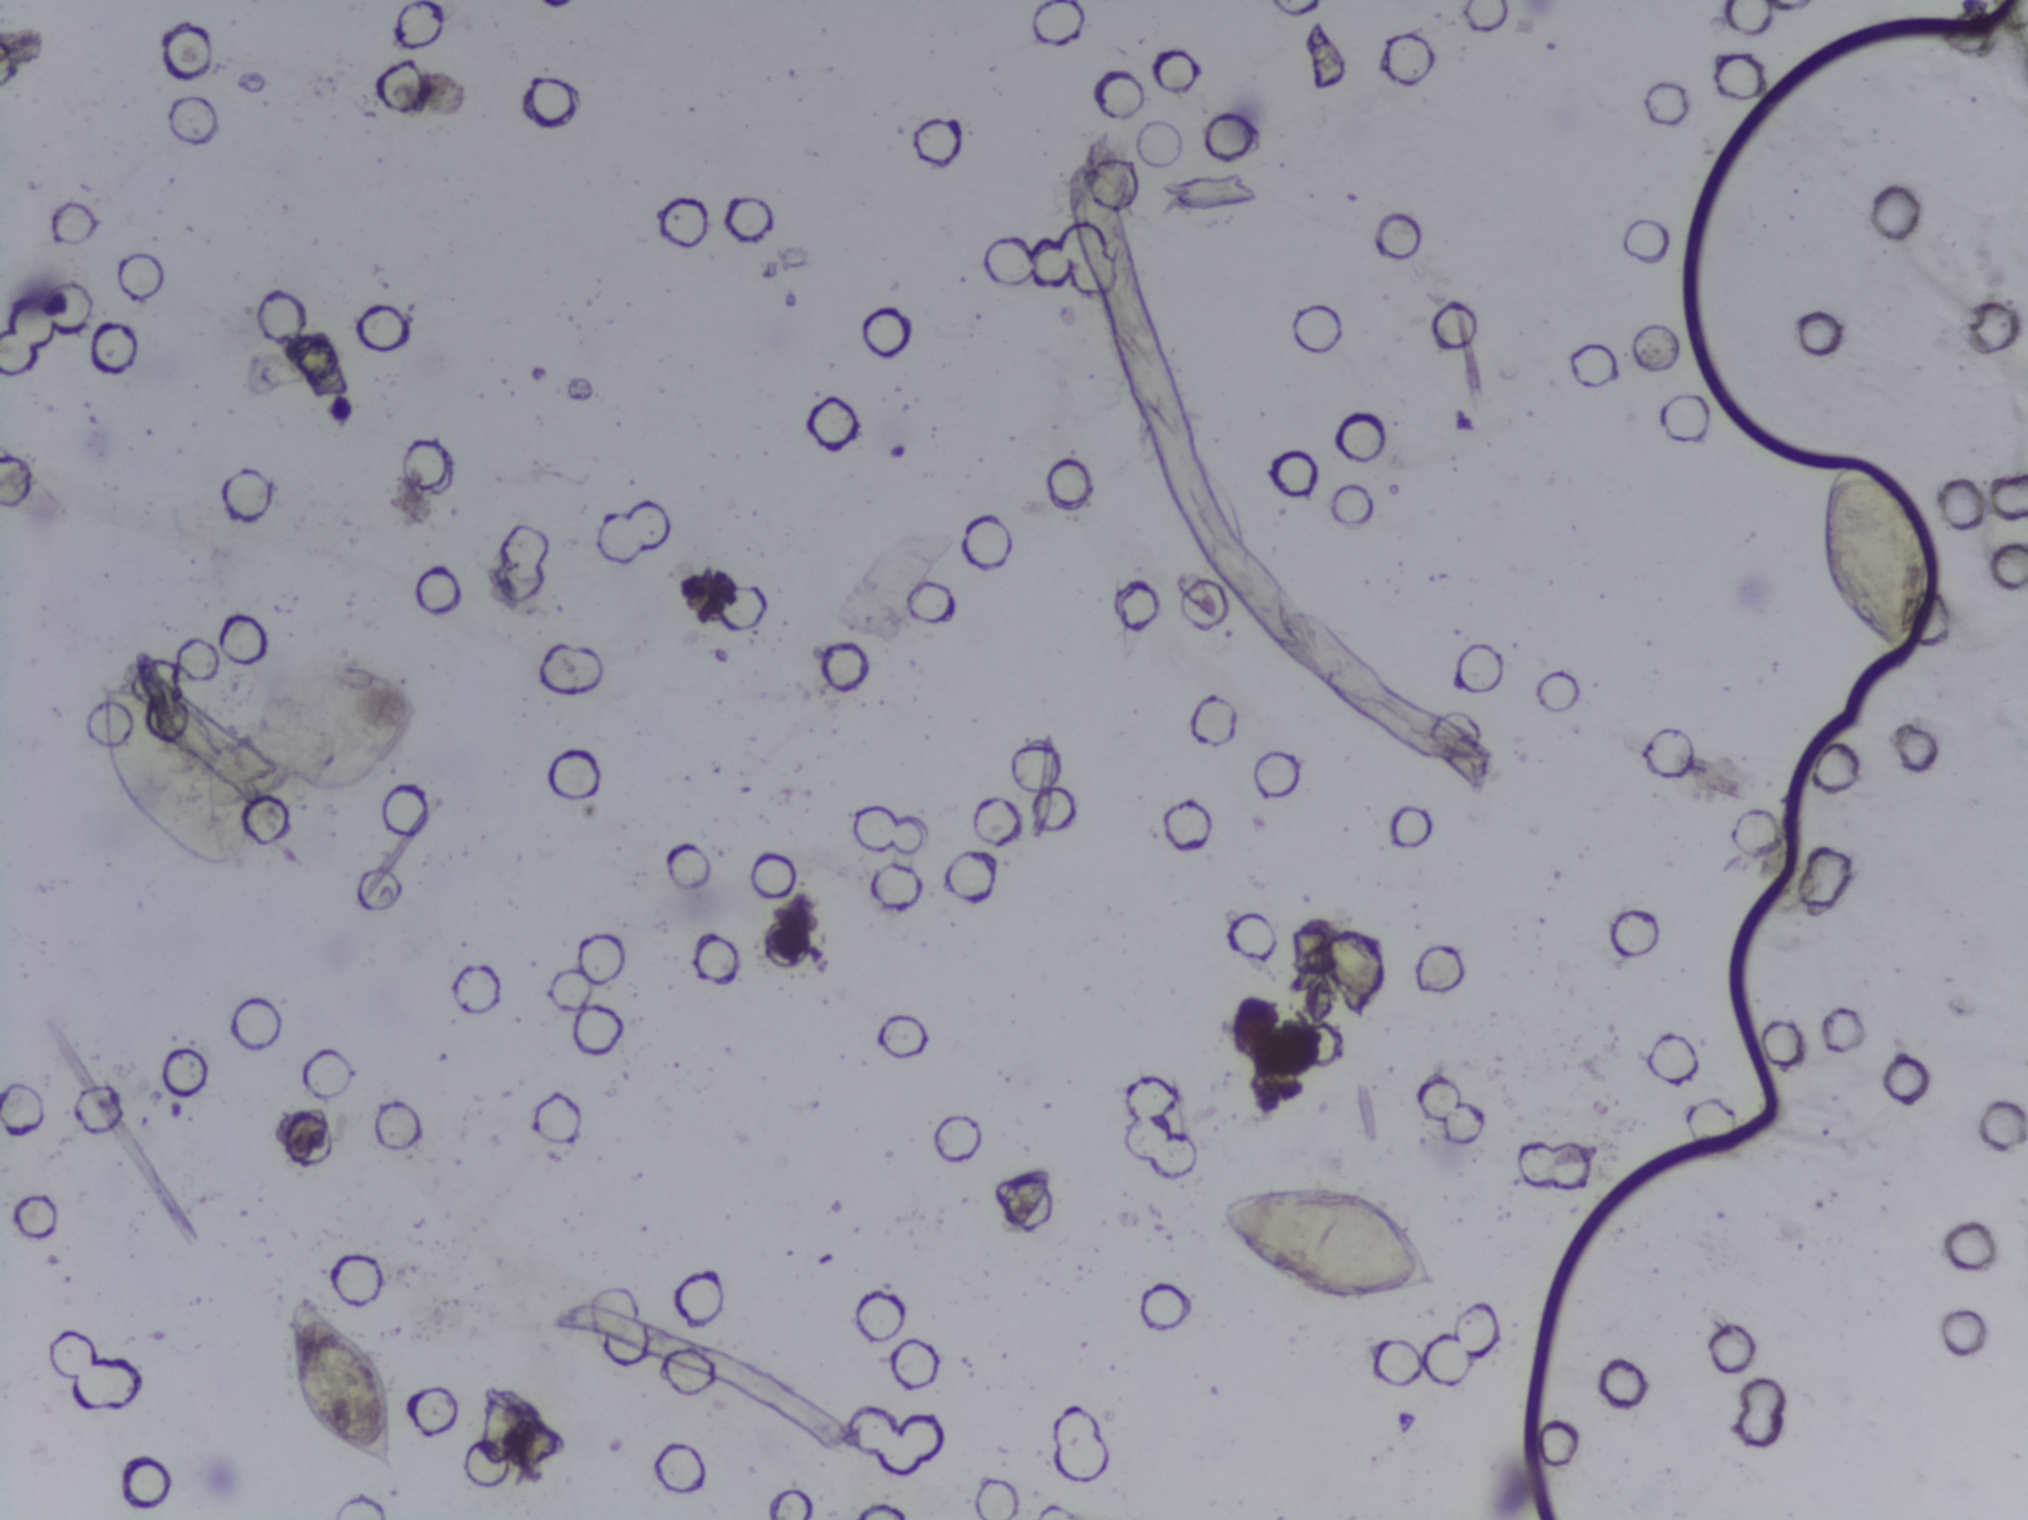
Microscope photograph (4× objective) of a membrane that a urine sample was filtered through. Field of view: about 1.5 mm wide and 1.1 mm high.
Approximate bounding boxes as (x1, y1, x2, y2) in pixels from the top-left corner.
Areas outlined as Schistosoma eggs, left to right:
1. (99, 680, 261, 866)
2. (279, 1297, 398, 1475)
3. (1210, 1180, 1446, 1301)
4. (1817, 461, 1939, 668)
About 2.3% of the image's pixels are marked (the marked pixels themselves, not the boxes around them). A single outlined area may contain several eggs.